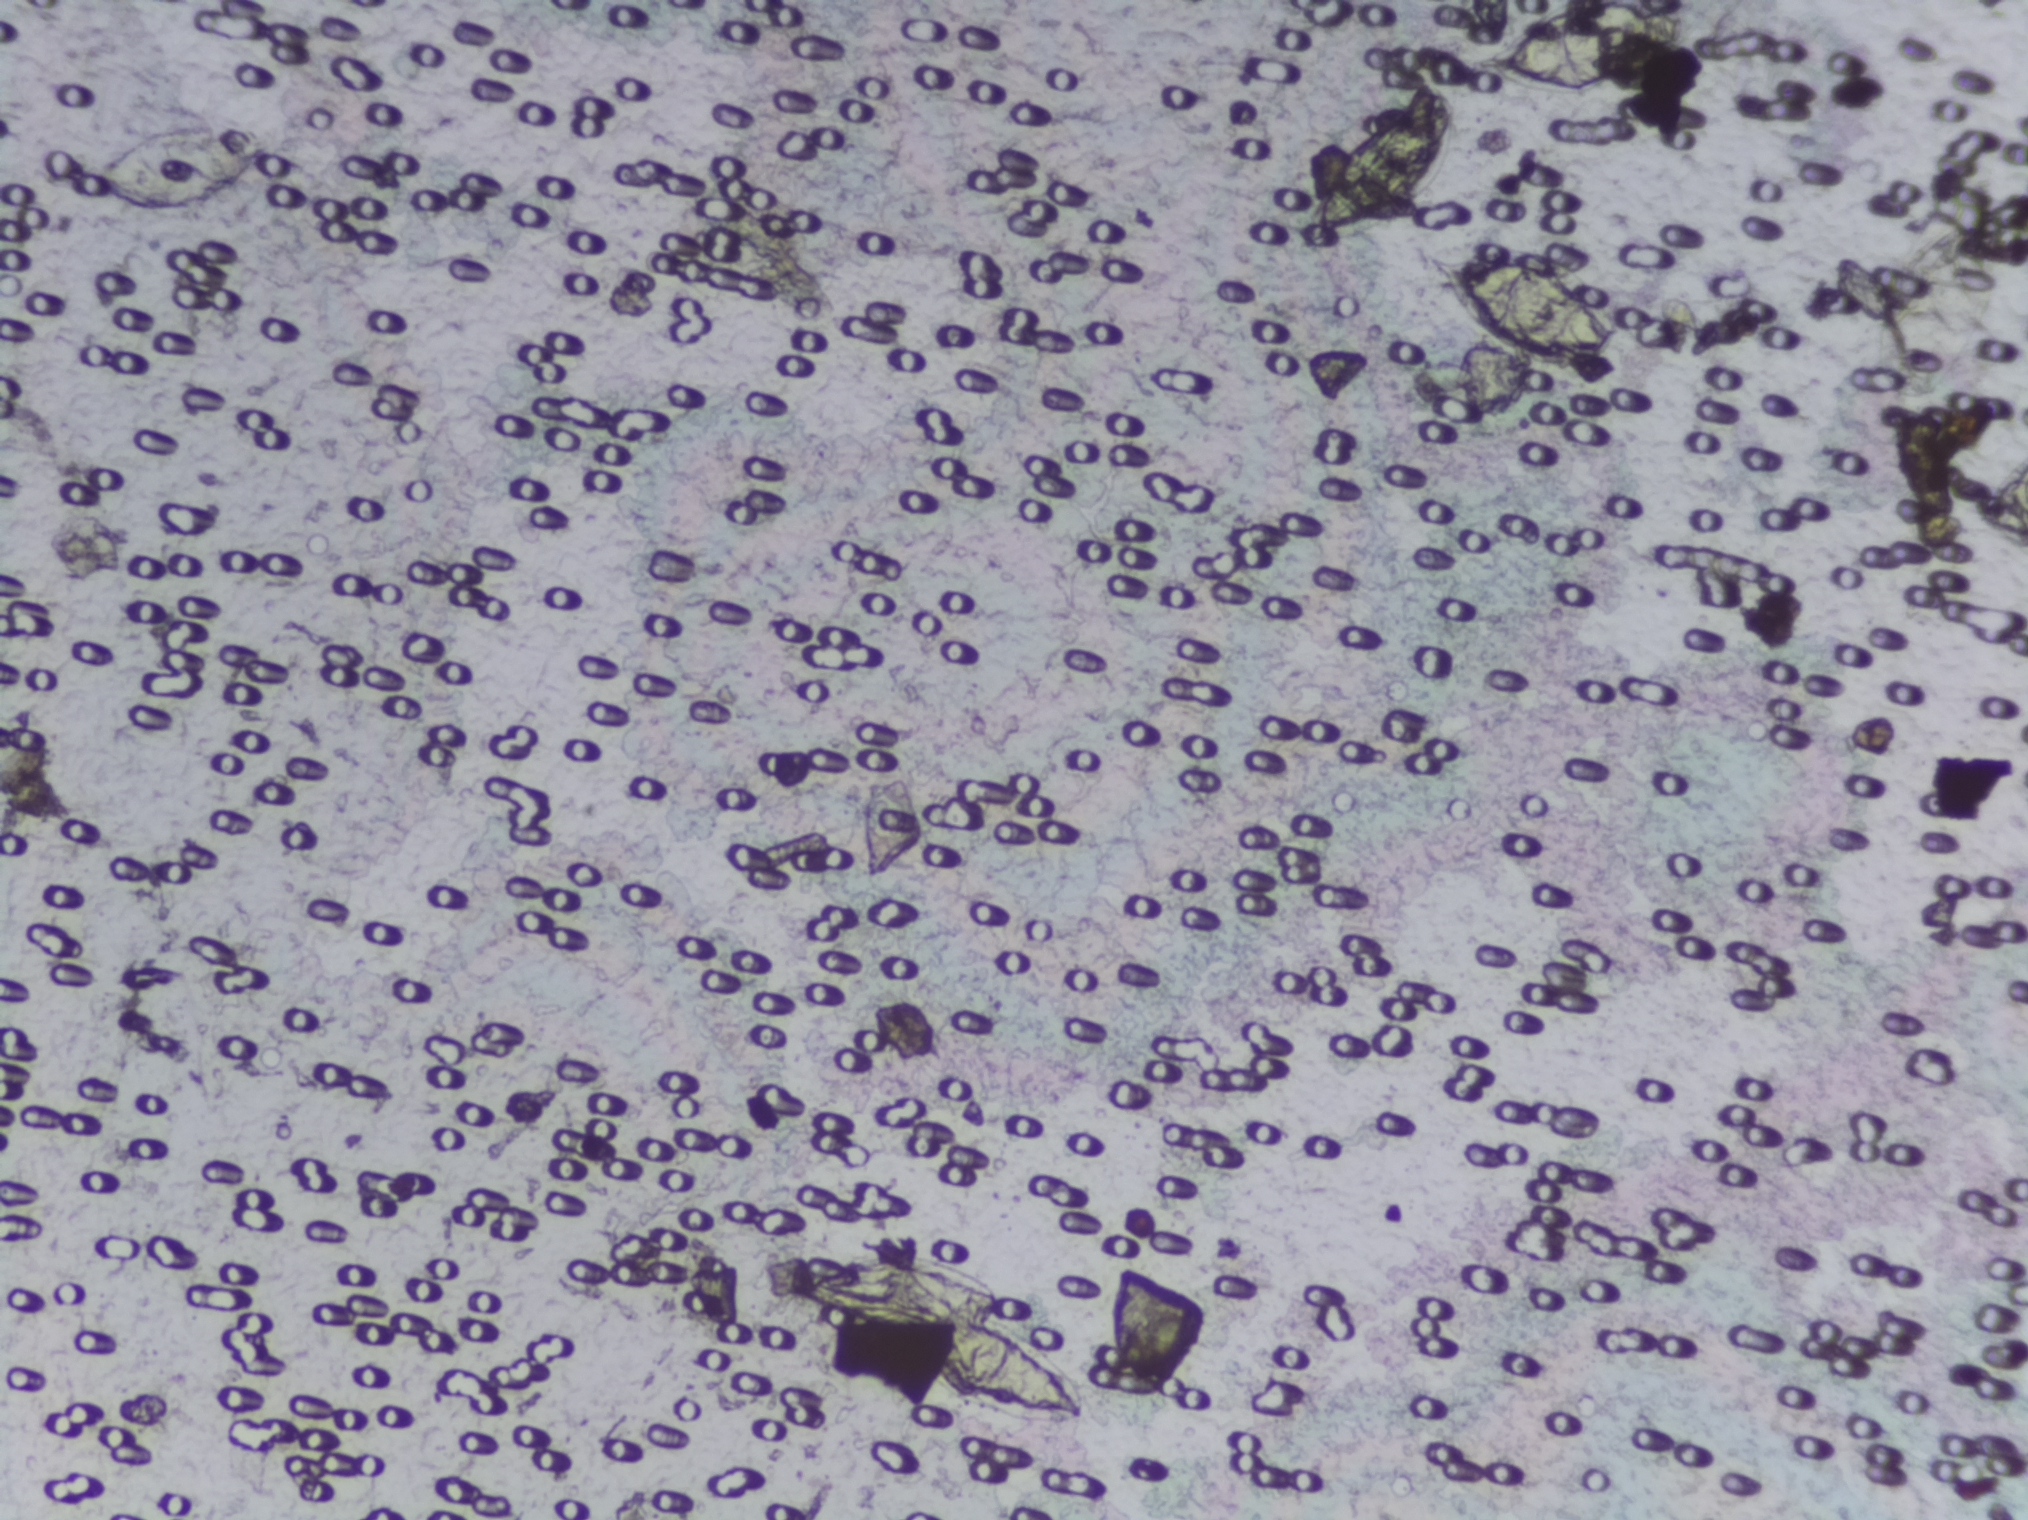
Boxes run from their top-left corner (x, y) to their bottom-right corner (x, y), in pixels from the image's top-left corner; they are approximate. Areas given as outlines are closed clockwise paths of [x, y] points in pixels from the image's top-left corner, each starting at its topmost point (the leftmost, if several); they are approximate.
Areas outlined as Schistosoma eggs, left to right:
1. box (75, 111) to (285, 216)
2. outline [838, 1247], [940, 1258], [1000, 1279], [999, 1319], [1056, 1341], [1085, 1381], [1111, 1394], [1111, 1411], [1090, 1428], [1041, 1428], [971, 1415], [938, 1389], [911, 1347], [773, 1305], [773, 1280]
3. box (1318, 87) to (1466, 242)
4. box (1428, 245) to (1616, 367)
5. box (1481, 4) to (1682, 97)
A single outlined area may contain several eggs. Any one outlined egg may, rarely, be S. mansoni rather than S. haematobium.
One field of view of a urine filter membrane, 4× objective, 2028 × 1520 pixels.